Photograph from an automated digital microscope: urine filter membrane, 4× objective. The image covers about 1.5 × 1.1 mm of the membrane.
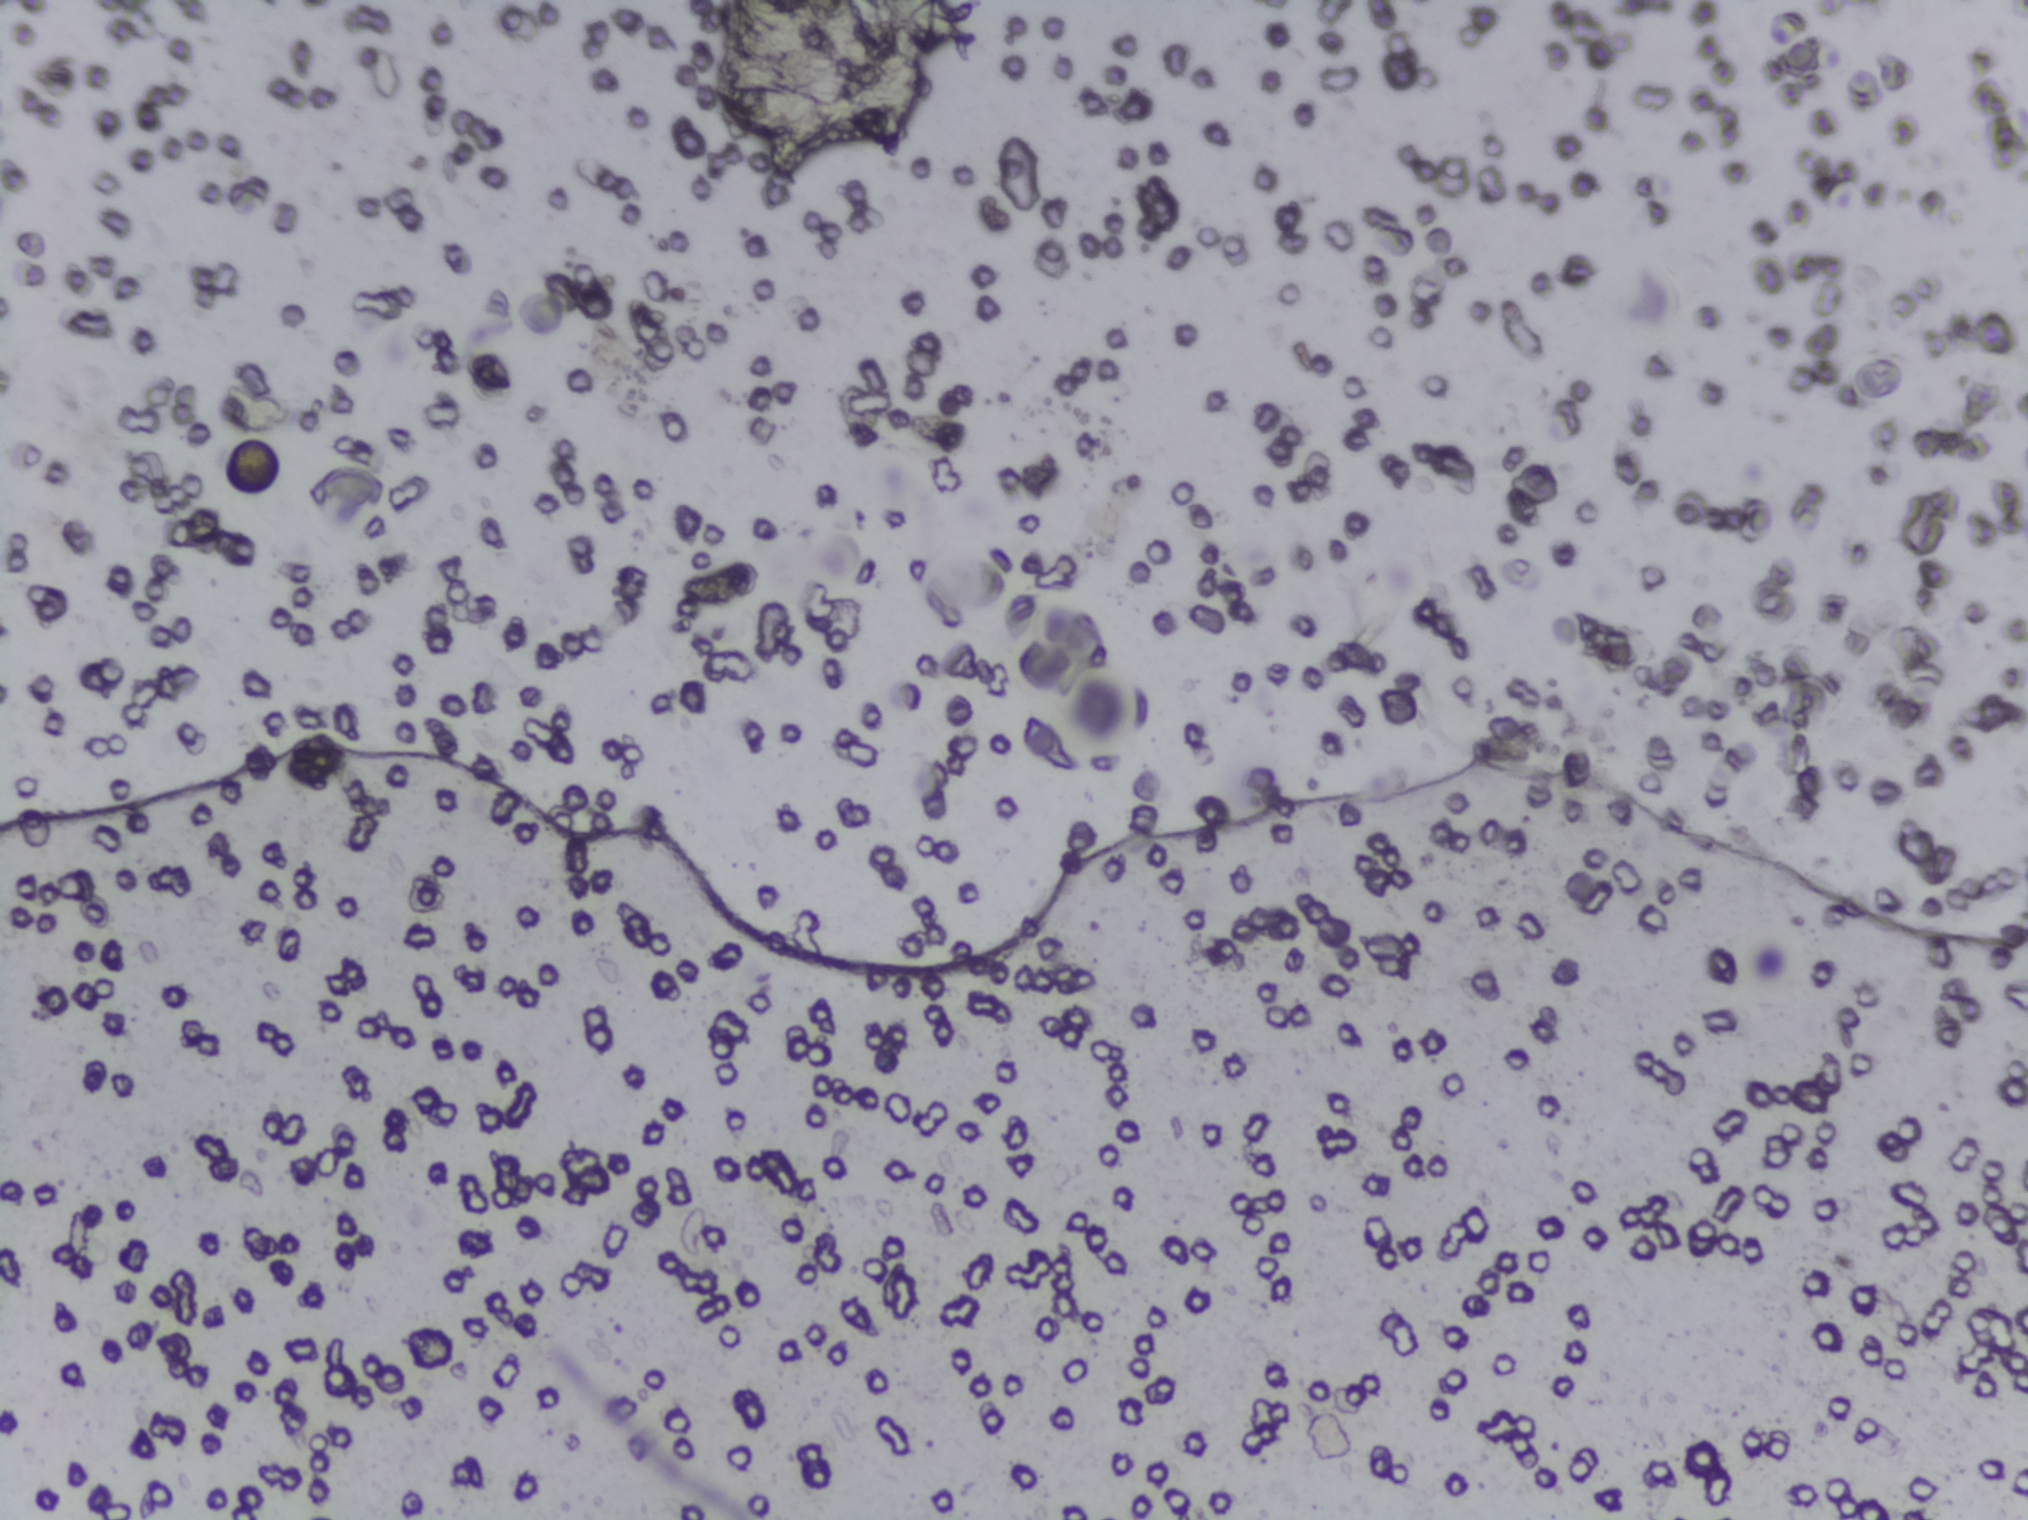
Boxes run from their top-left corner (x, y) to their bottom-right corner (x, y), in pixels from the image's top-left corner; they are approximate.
Schistosoma eggs: none outlined.